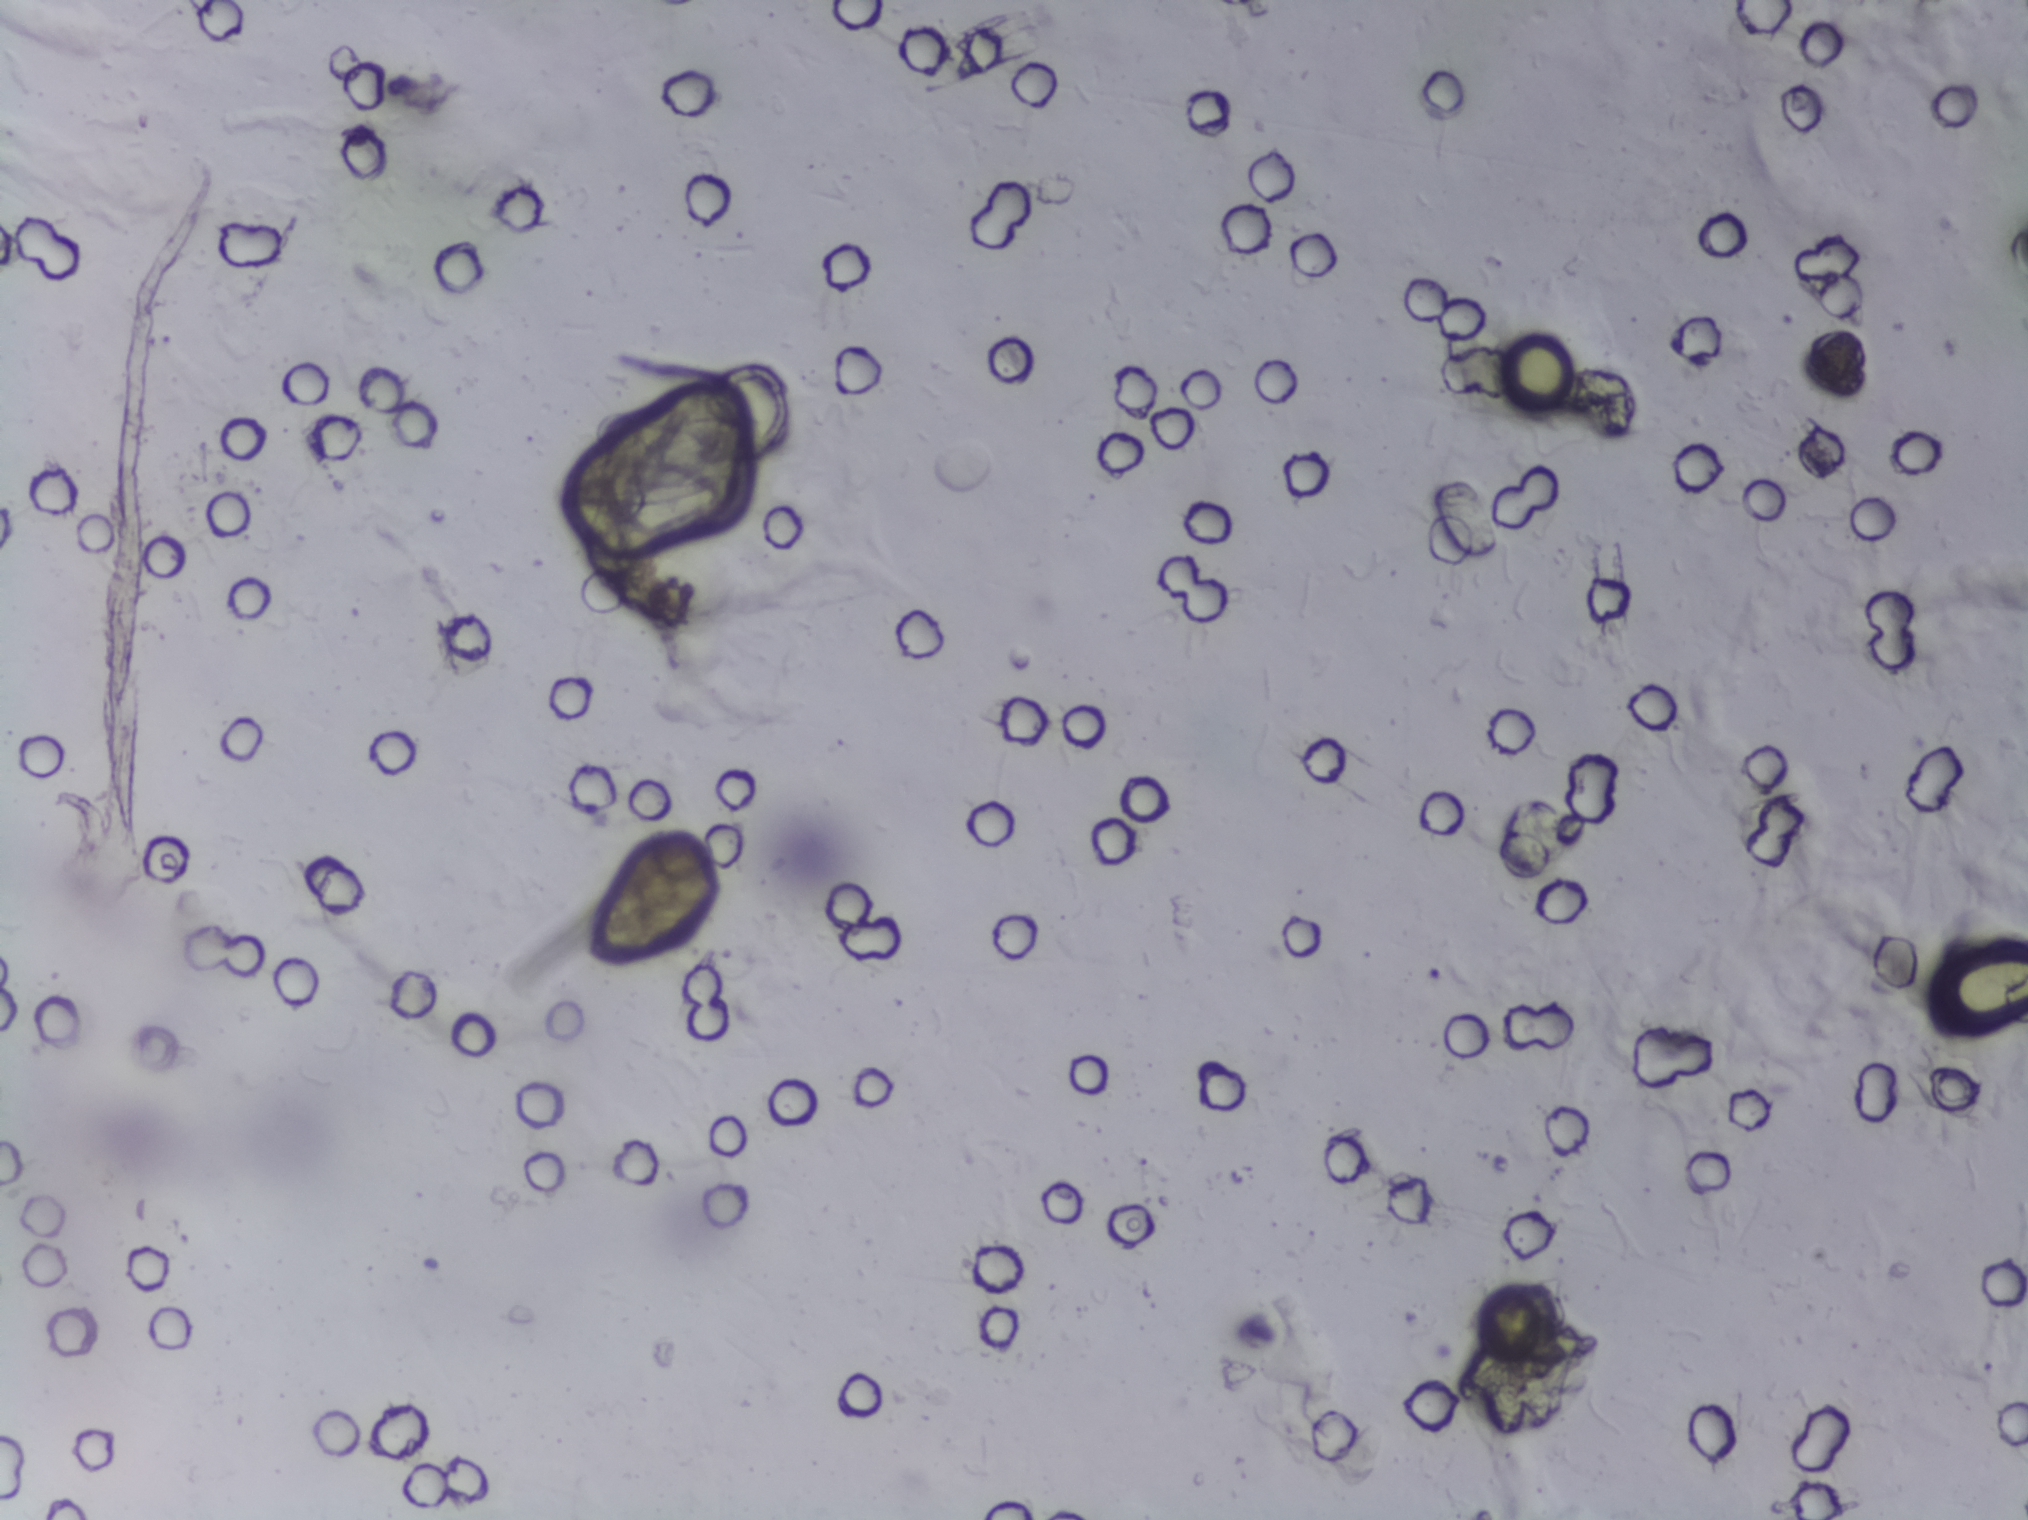
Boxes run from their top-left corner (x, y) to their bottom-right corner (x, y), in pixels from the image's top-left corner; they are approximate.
Schistosoma egg areas, outlined: (581, 826) to (719, 966); (1949, 955) to (2027, 1018) (reaching the right edge of the frame). The marked pixels themselves, not the boxes around them, cover about 0.5% of the image. An outlined area can hold more than one egg.
Photomicrograph of a urine filtration membrane, 4× objective.